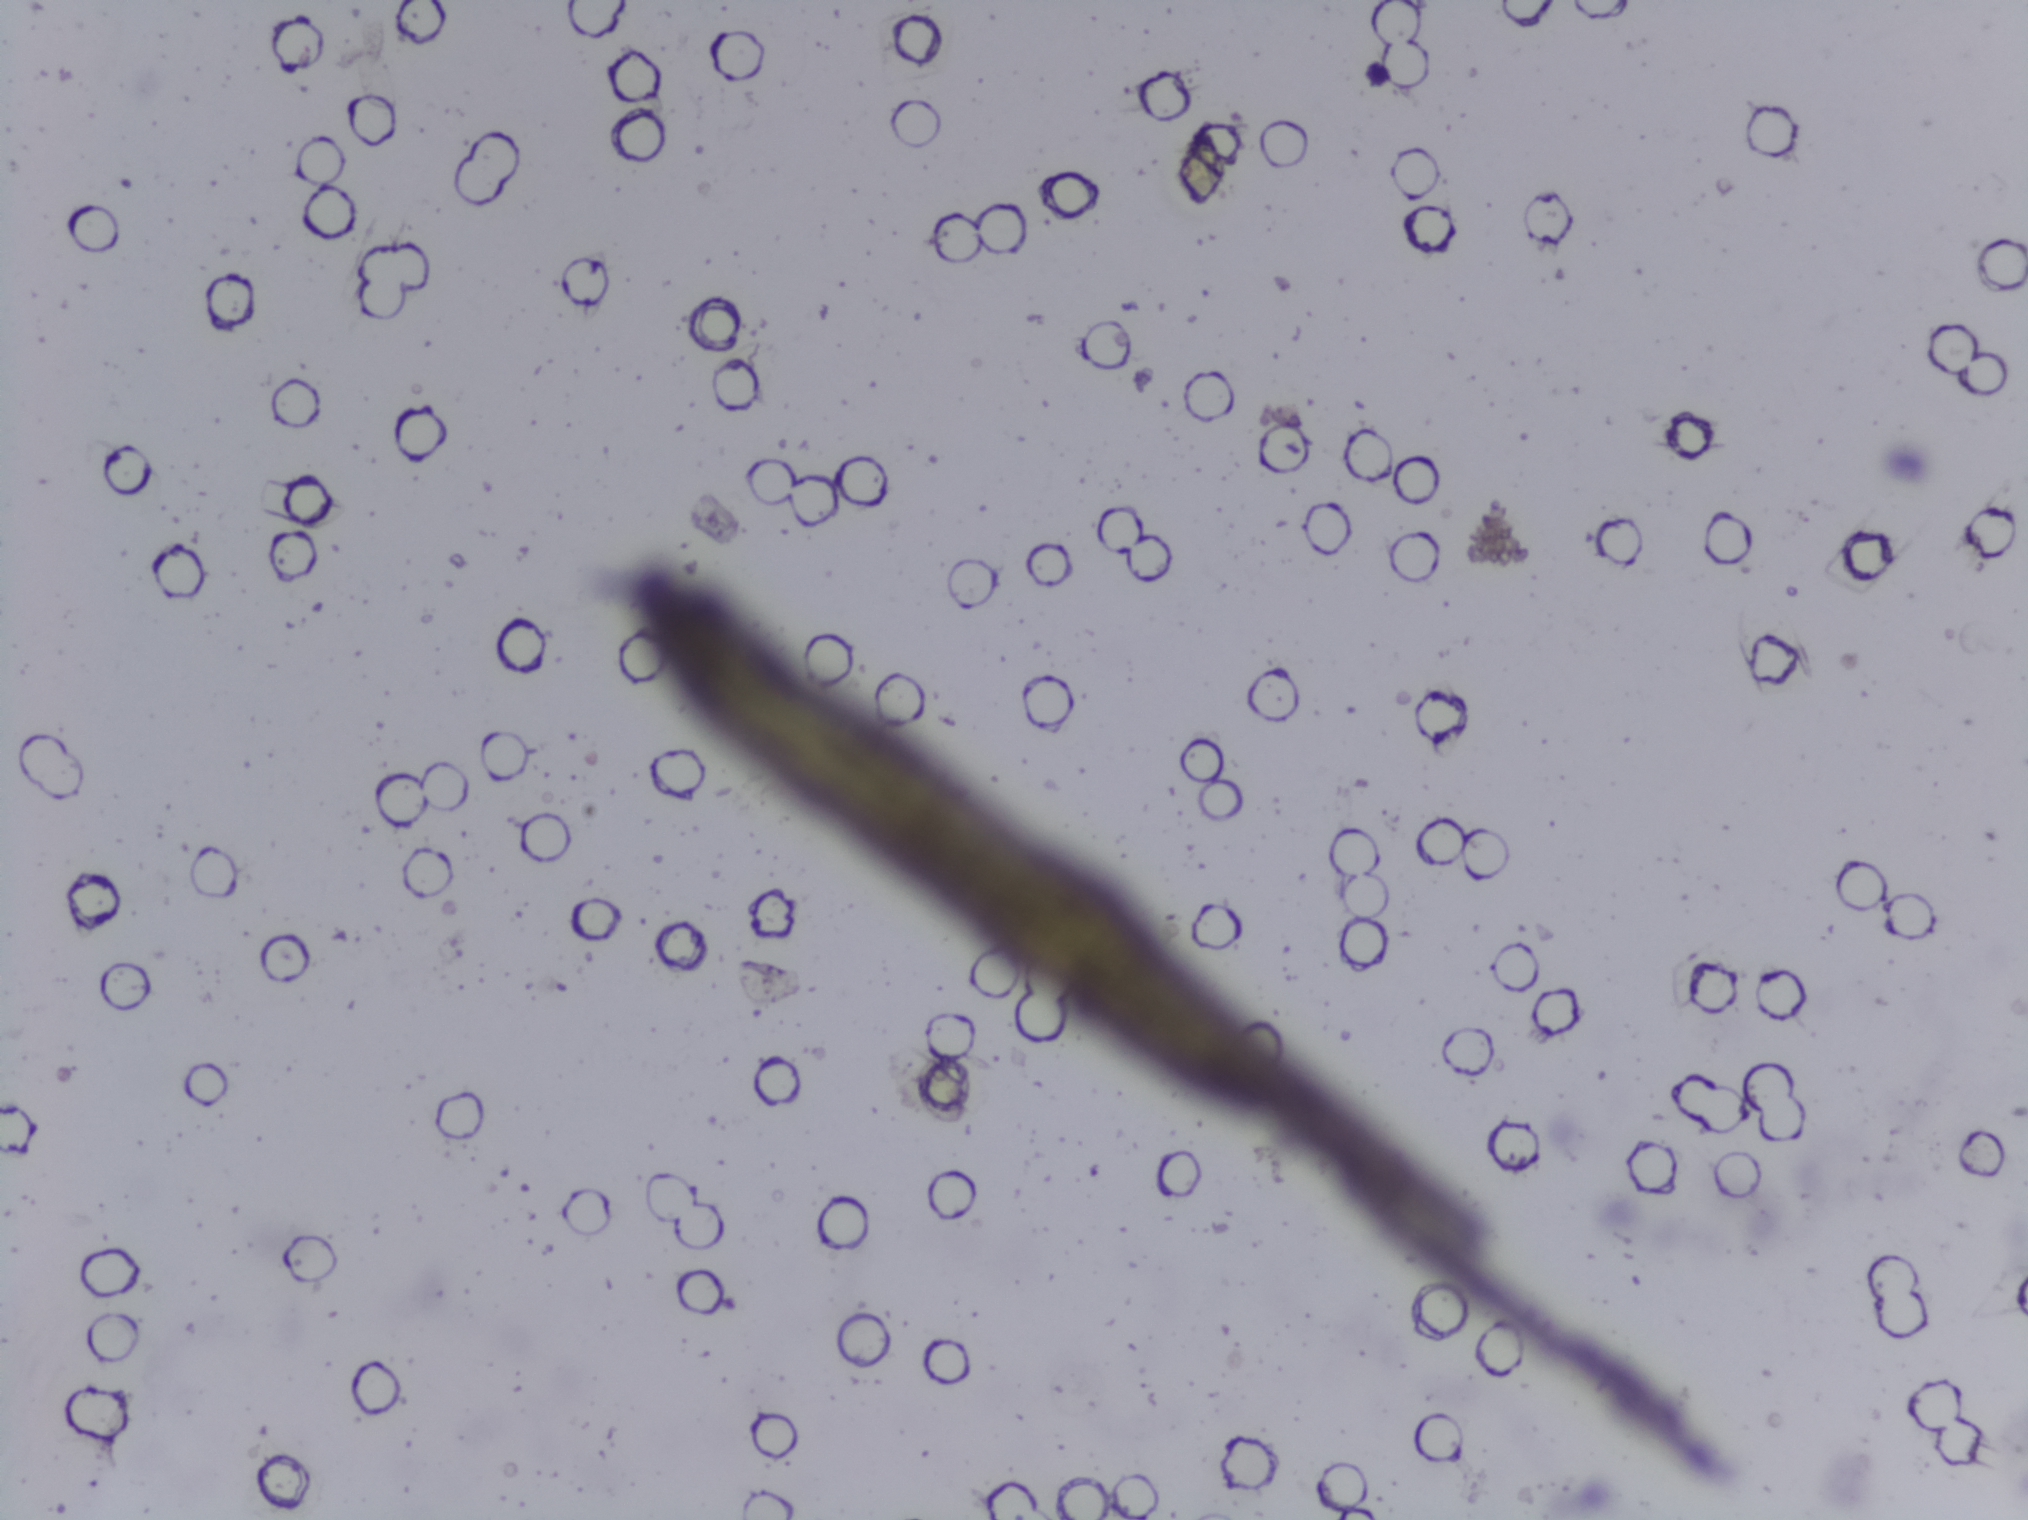
Microscope photograph (4× objective) of a membrane that a urine sample was filtered through. The image covers about 1.5 × 1.1 mm of the membrane.
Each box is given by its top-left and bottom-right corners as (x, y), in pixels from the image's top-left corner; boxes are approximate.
No Schistosoma egg is outlined in this image's expert annotation.